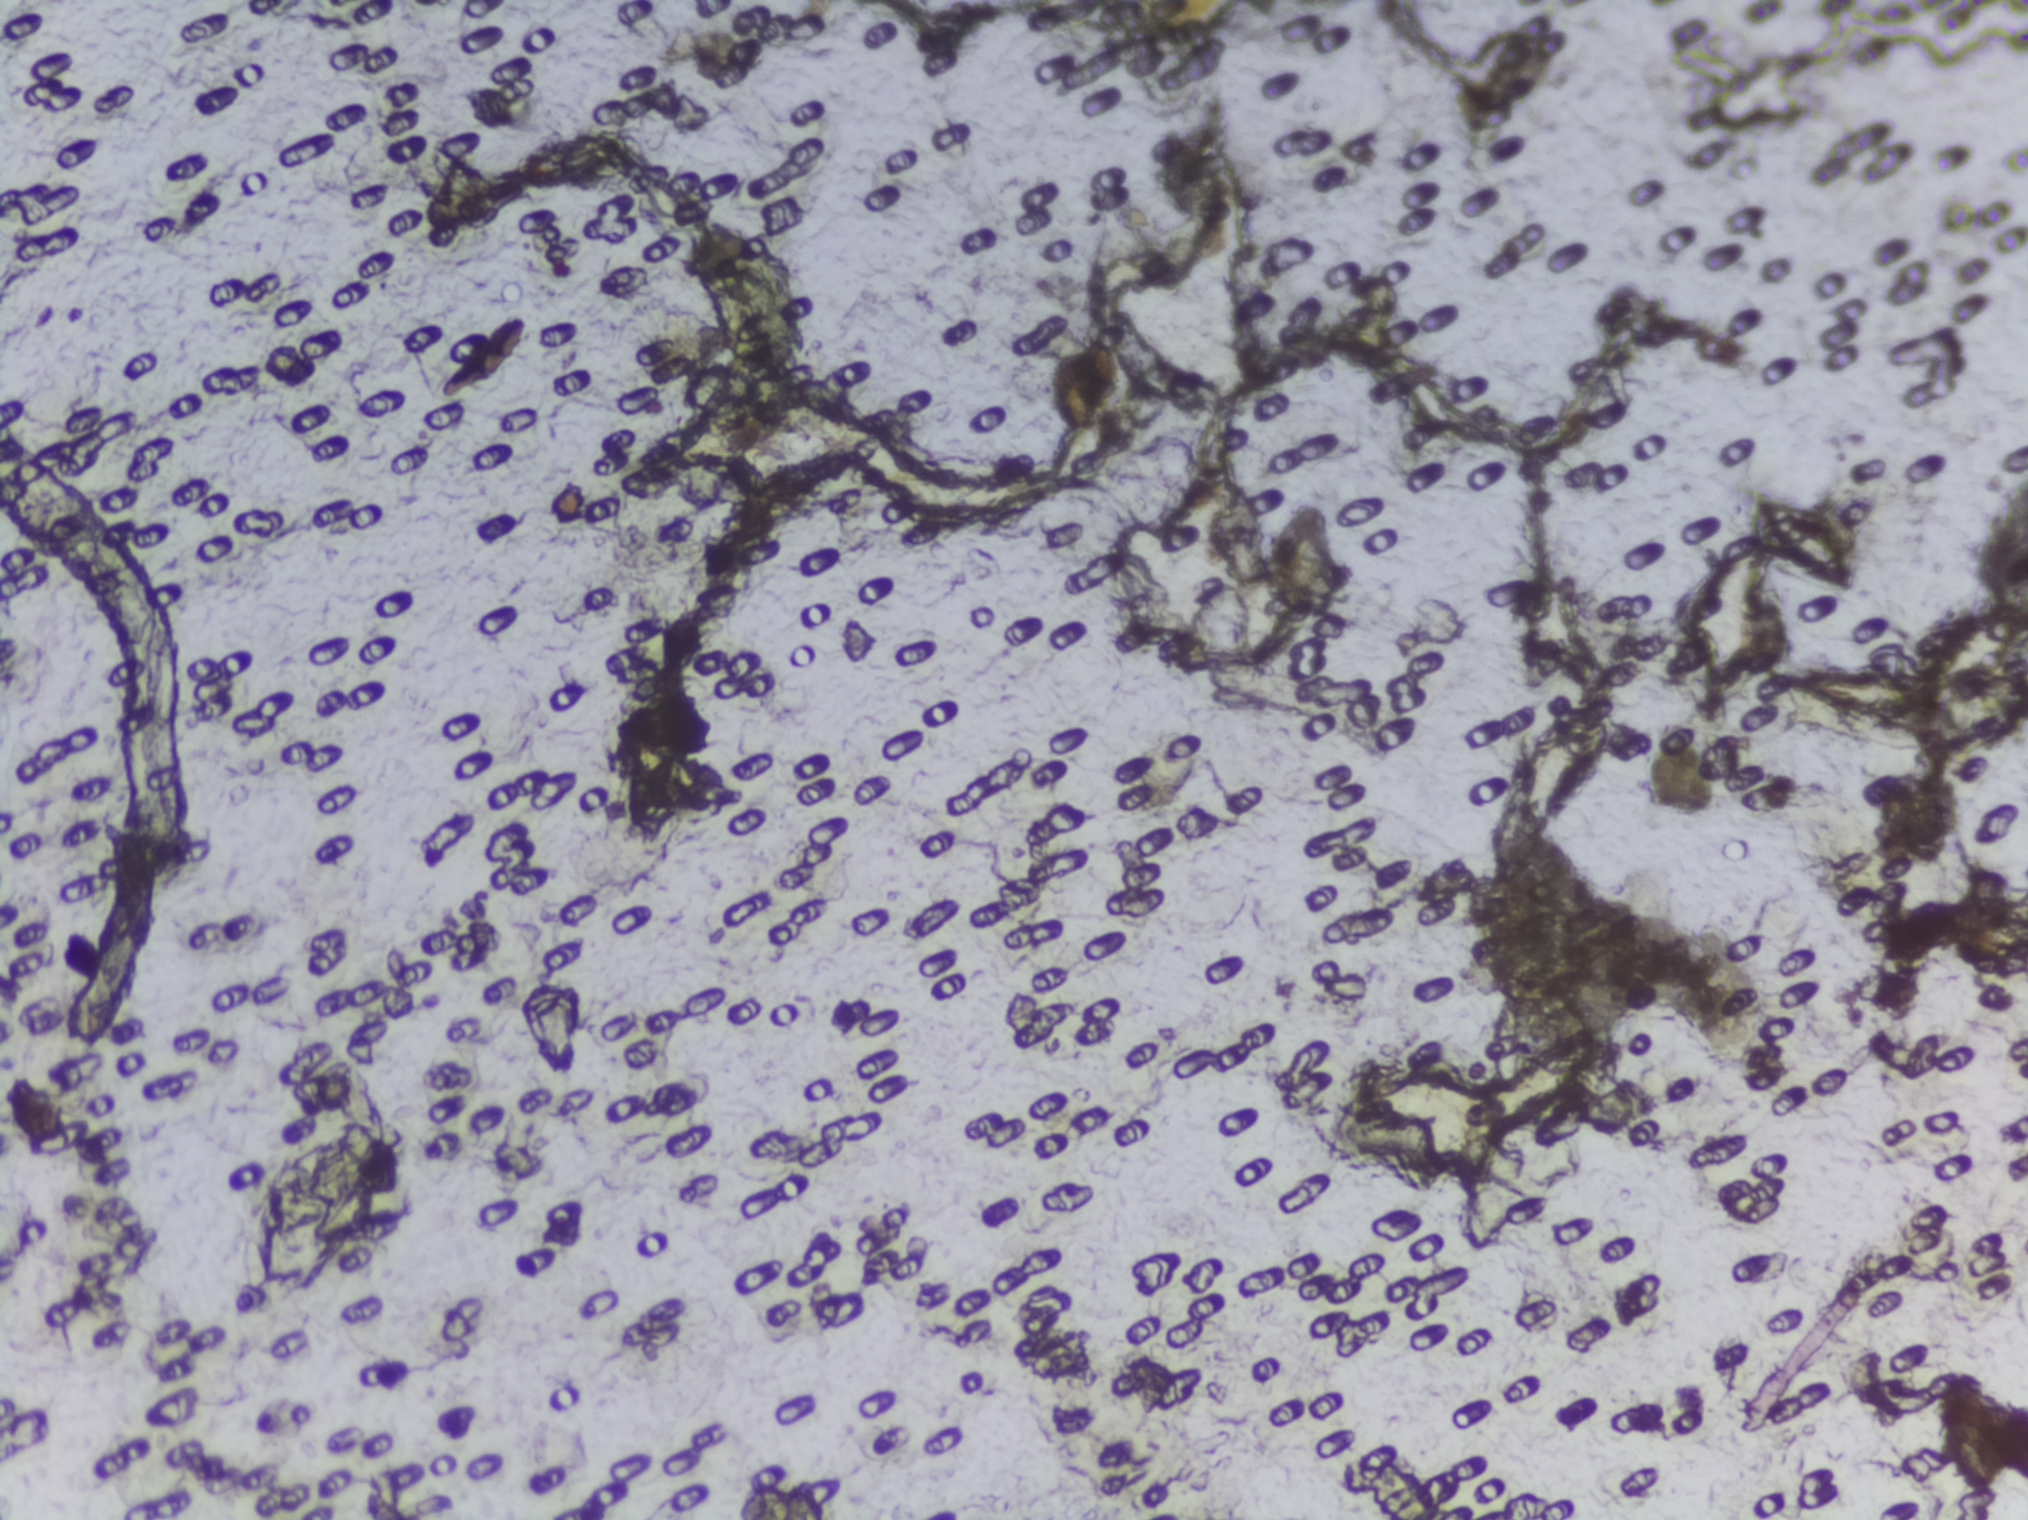
Urine filtration membrane under a 4× objective, photographed by an automated digital microscope.
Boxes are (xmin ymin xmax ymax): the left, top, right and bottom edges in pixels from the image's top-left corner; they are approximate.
The expert annotation outlines Schistosoma eggs at (xmin=1741 ymin=471 xmax=1867 ymax=595). A single outlined area may contain several eggs.